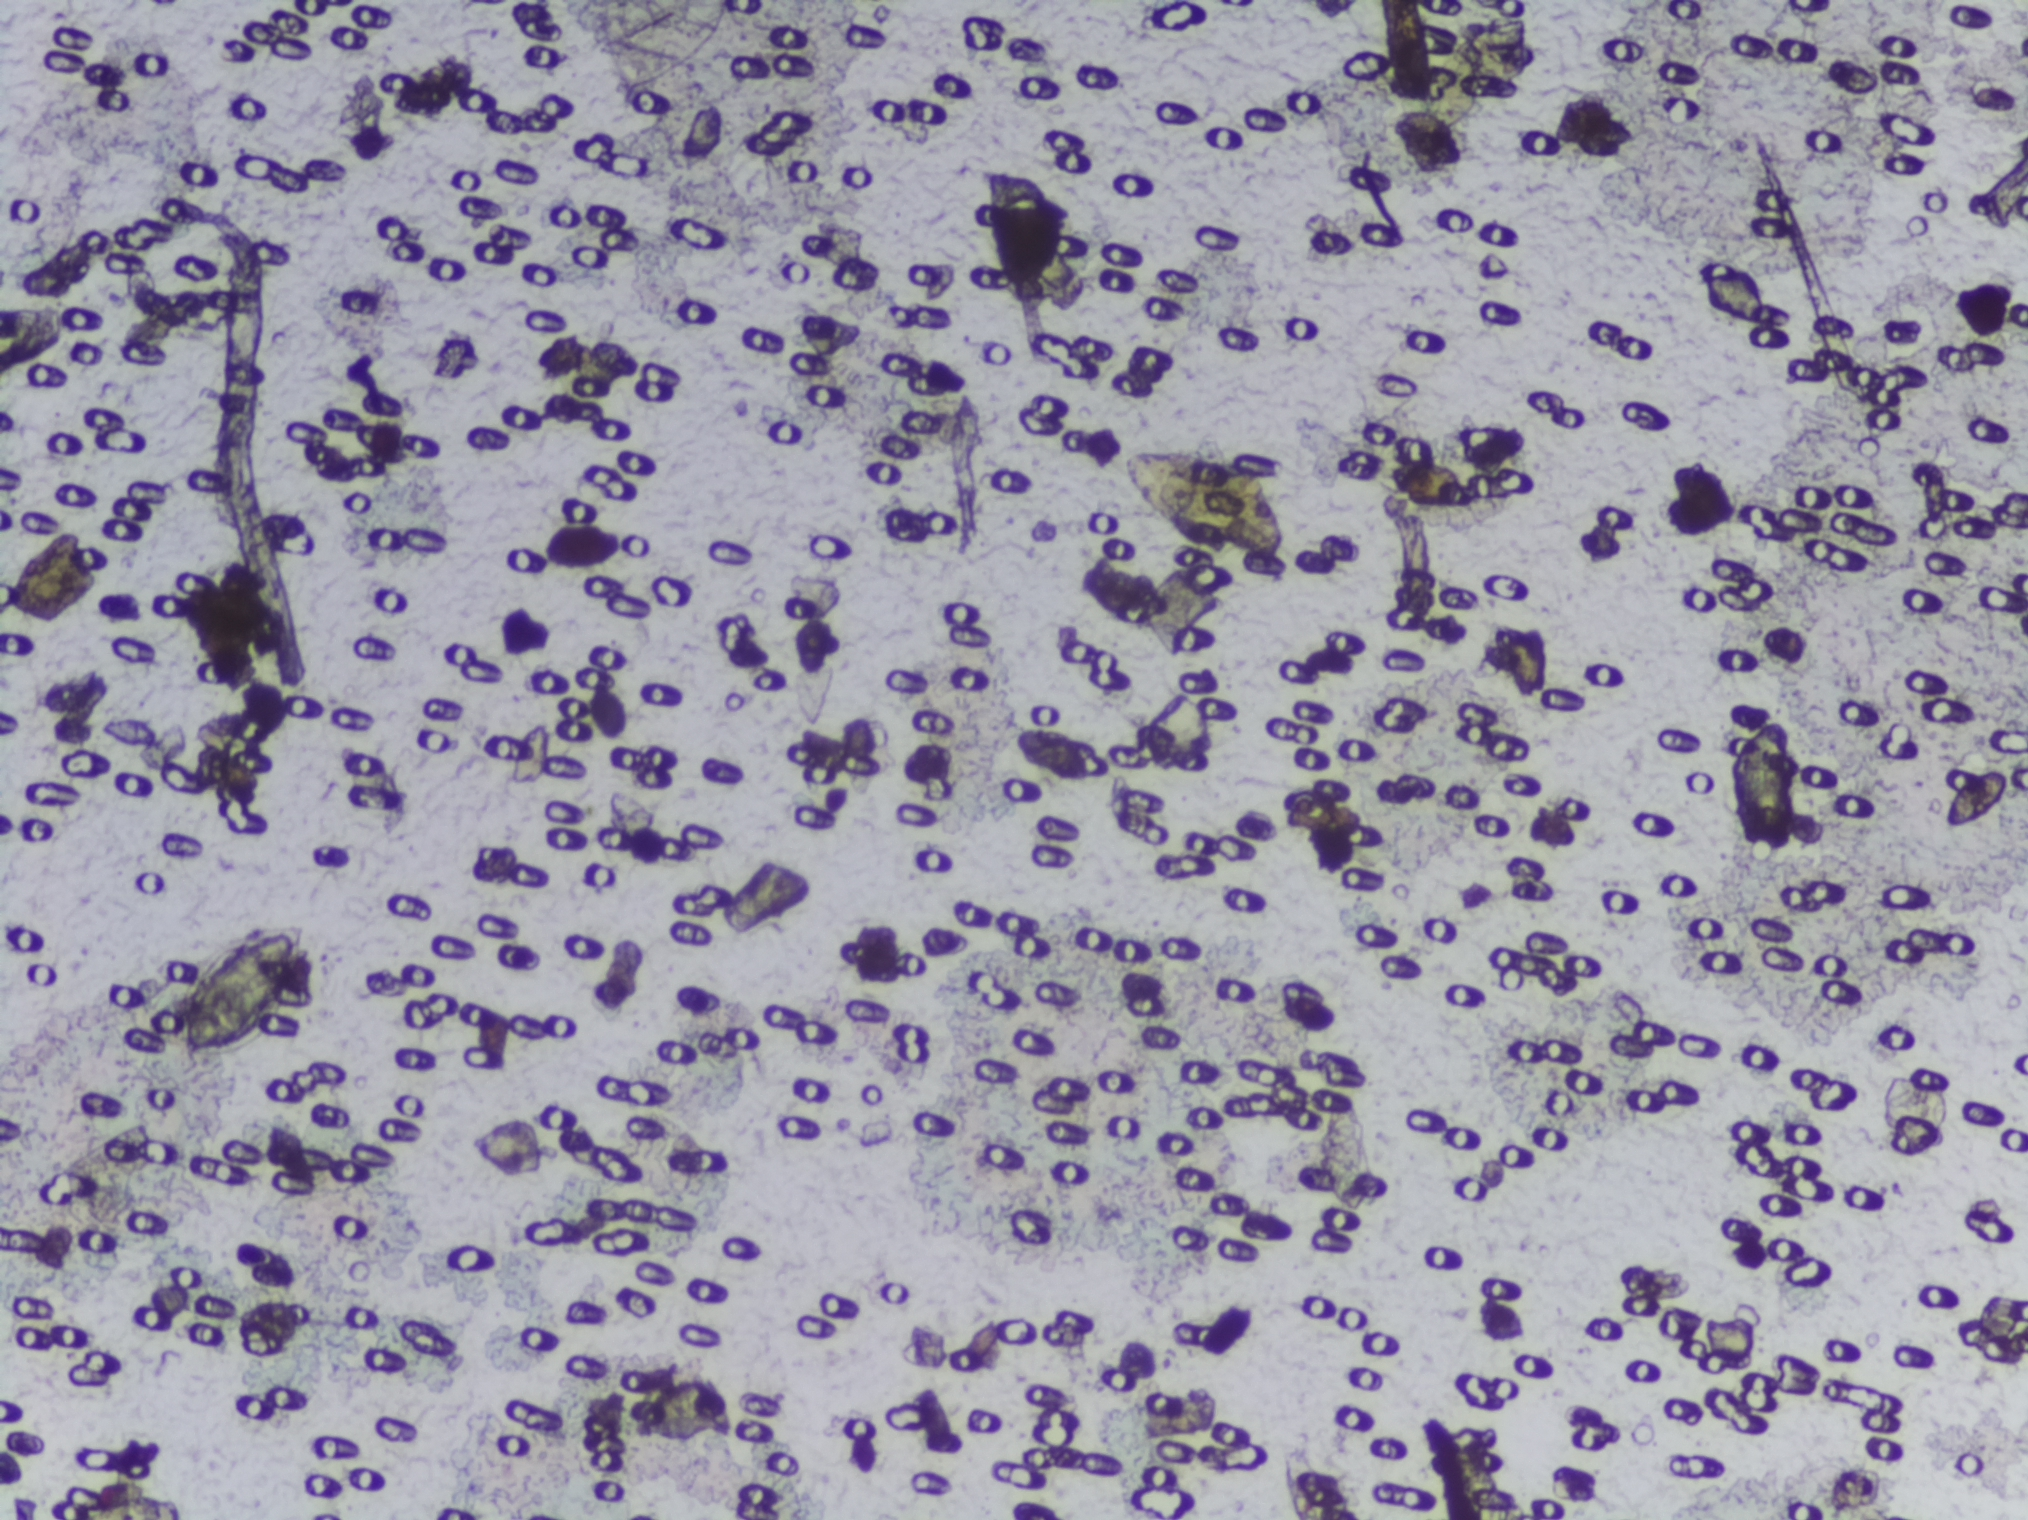
One field of view of a urine filter membrane, 4× objective, 2028 × 1520 pixels.
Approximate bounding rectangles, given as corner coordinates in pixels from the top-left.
The expert annotation outlines Schistosoma eggs at (x1=161, y1=914, x2=318, y2=1061) and (x1=1123, y1=443, x2=1288, y2=568) (left to right). Eggs that touch can end up inside the same outlined area. A marked egg may occasionally be S. mansoni rather than S. haematobium.